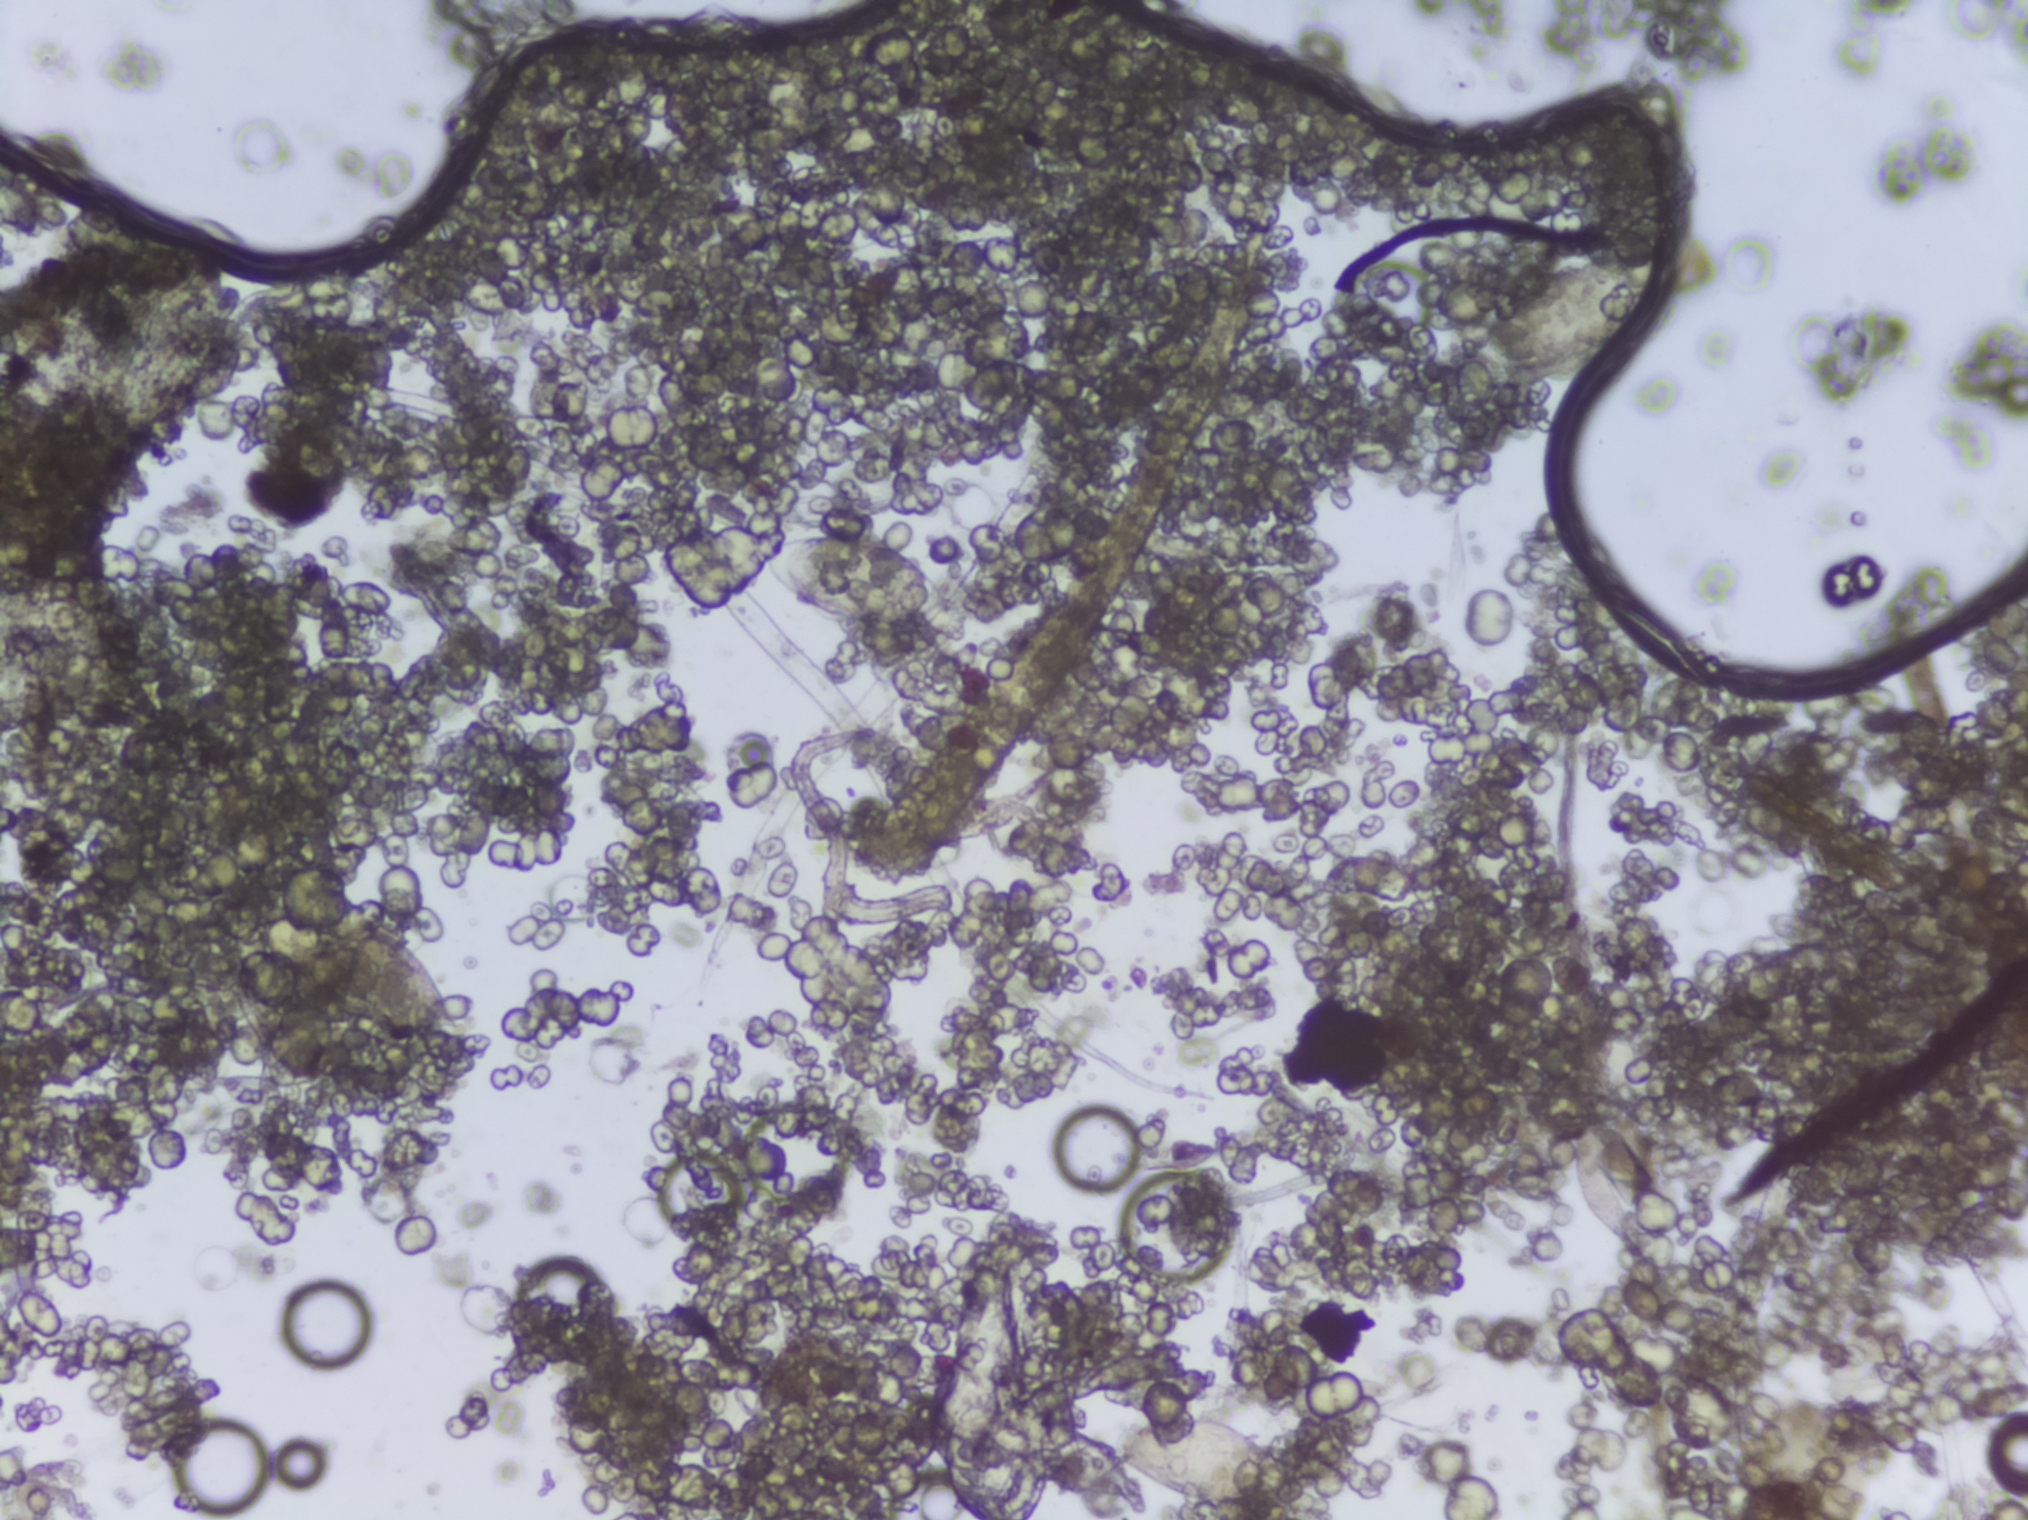
Urine filter membrane photographed through a 4× microscope objective. The image covers about 1.5 × 1.1 mm of the membrane.
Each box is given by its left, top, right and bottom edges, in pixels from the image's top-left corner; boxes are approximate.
Schistosoma eggs are outlined in the expert annotation at (left=262, top=911, right=460, bottom=1040); (left=759, top=527, right=956, bottom=630); (left=1114, top=1412, right=1313, bottom=1510); (left=1484, top=240, right=1696, bottom=383) (left to right). A single outlined area may contain several eggs.